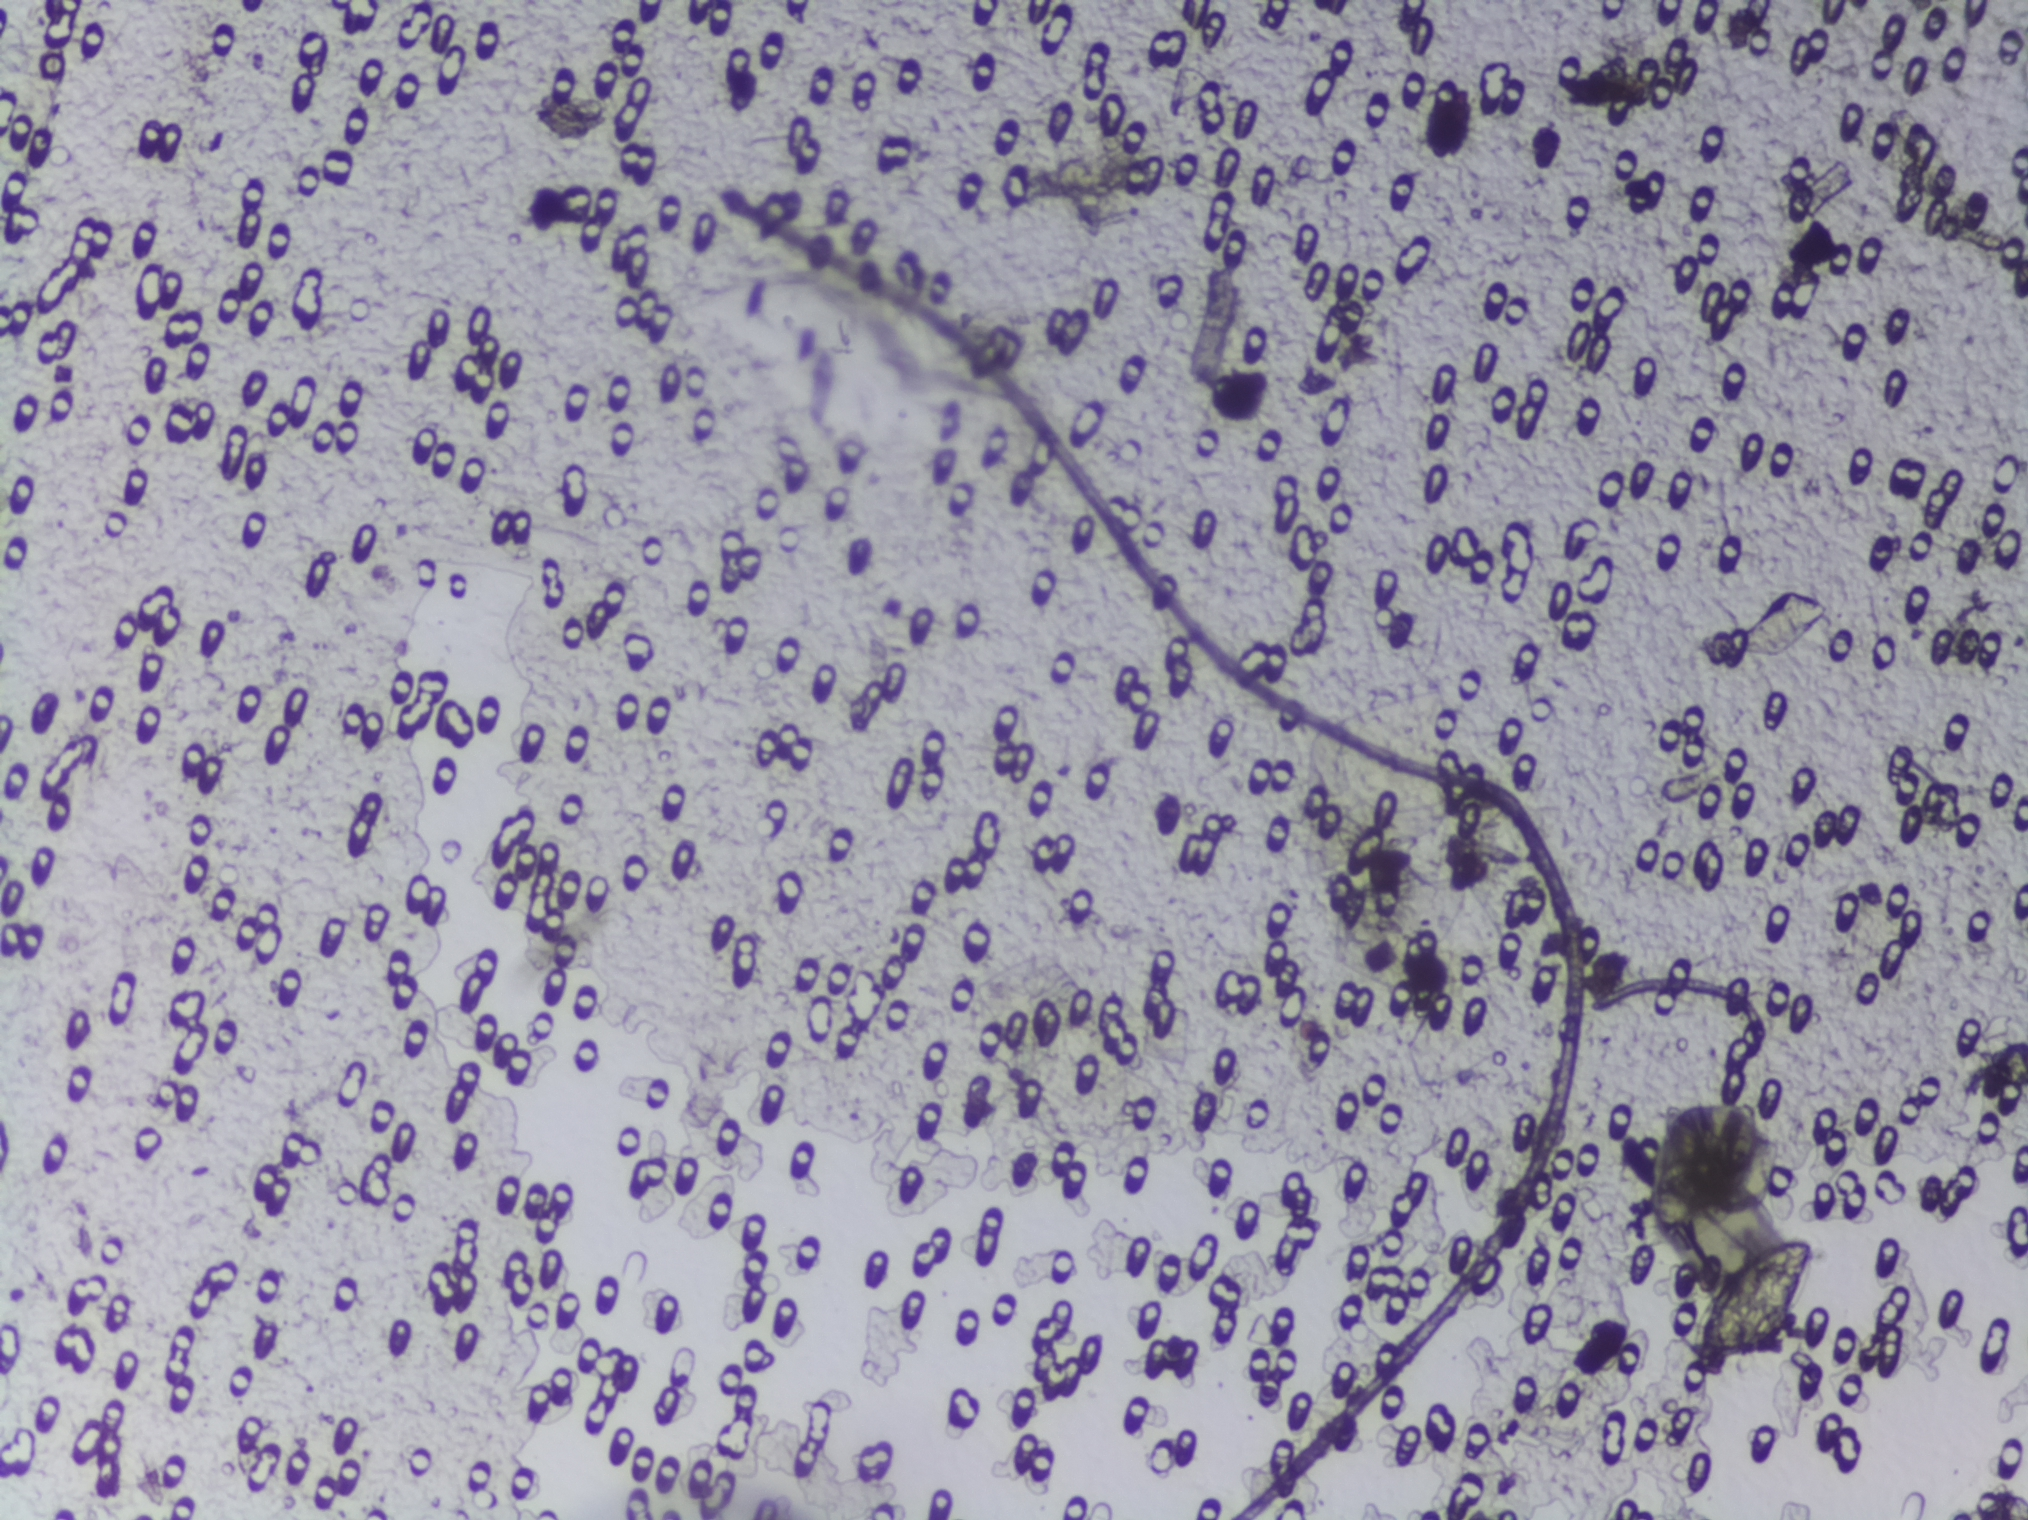
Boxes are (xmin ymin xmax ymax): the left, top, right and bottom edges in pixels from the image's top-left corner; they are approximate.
Schistosoma eggs are outlined in one area of this image: (xmin=1683 ymin=1238 xmax=1815 ymax=1373). A single outlined area may contain several eggs.
Microscope photograph (4× objective) of a membrane that a urine sample was filtered through.